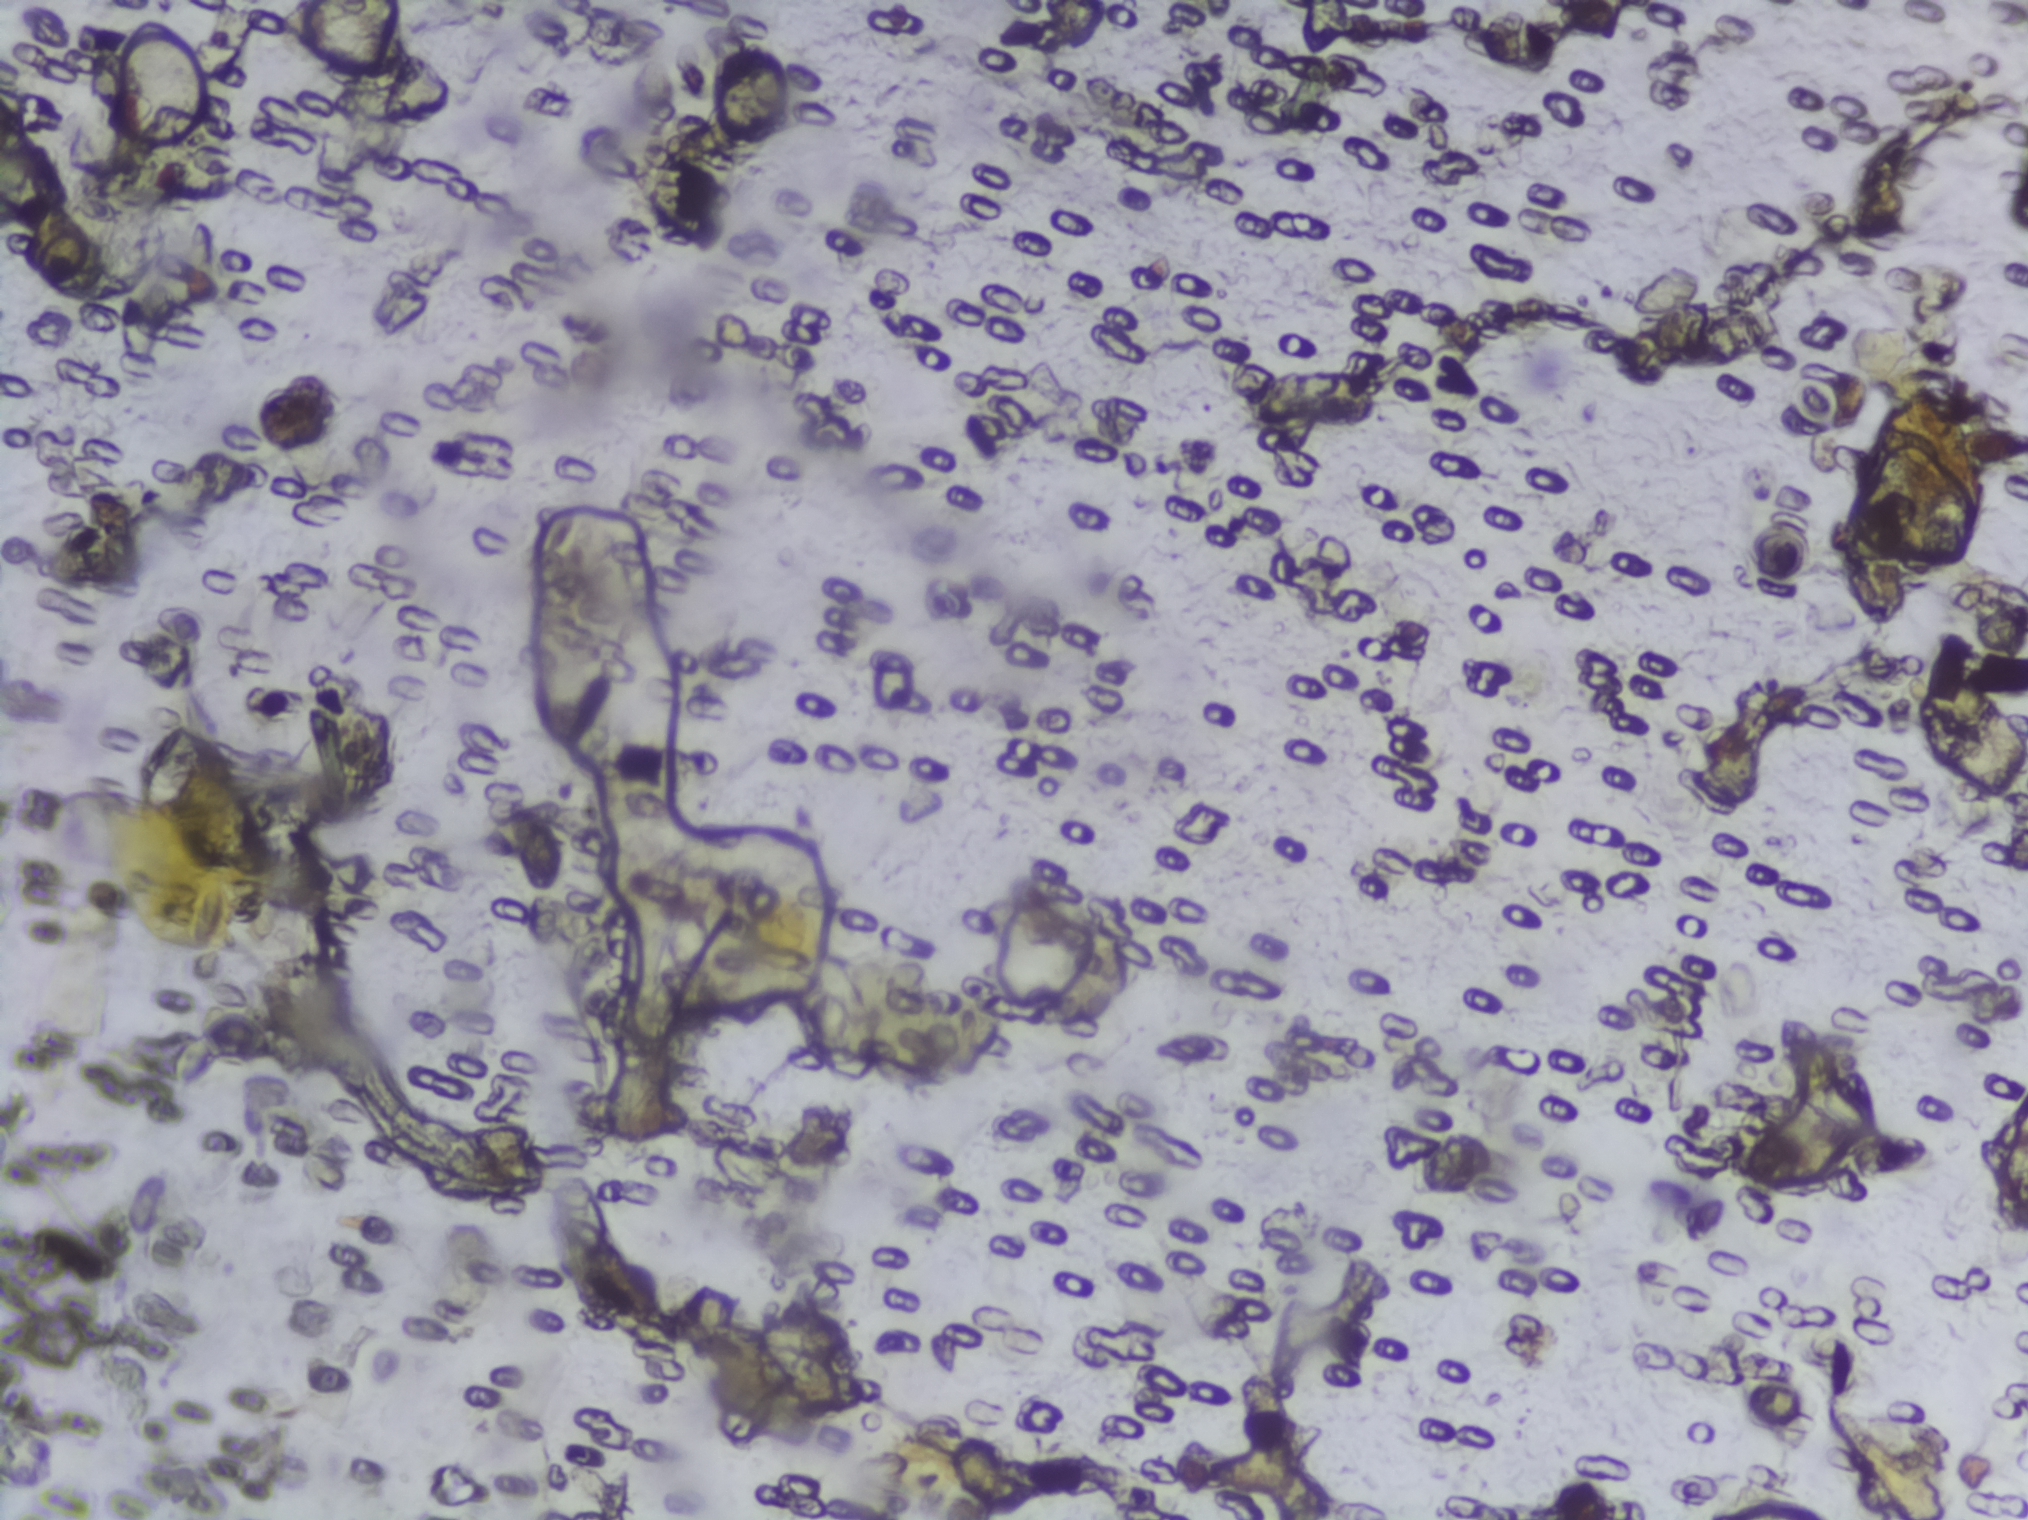
Urine filter membrane photographed through a 4× microscope objective.
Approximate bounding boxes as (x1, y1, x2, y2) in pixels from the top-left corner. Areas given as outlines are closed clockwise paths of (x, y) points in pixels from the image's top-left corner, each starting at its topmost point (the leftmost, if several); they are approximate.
No area of this image was outlined as a Schistosoma egg.